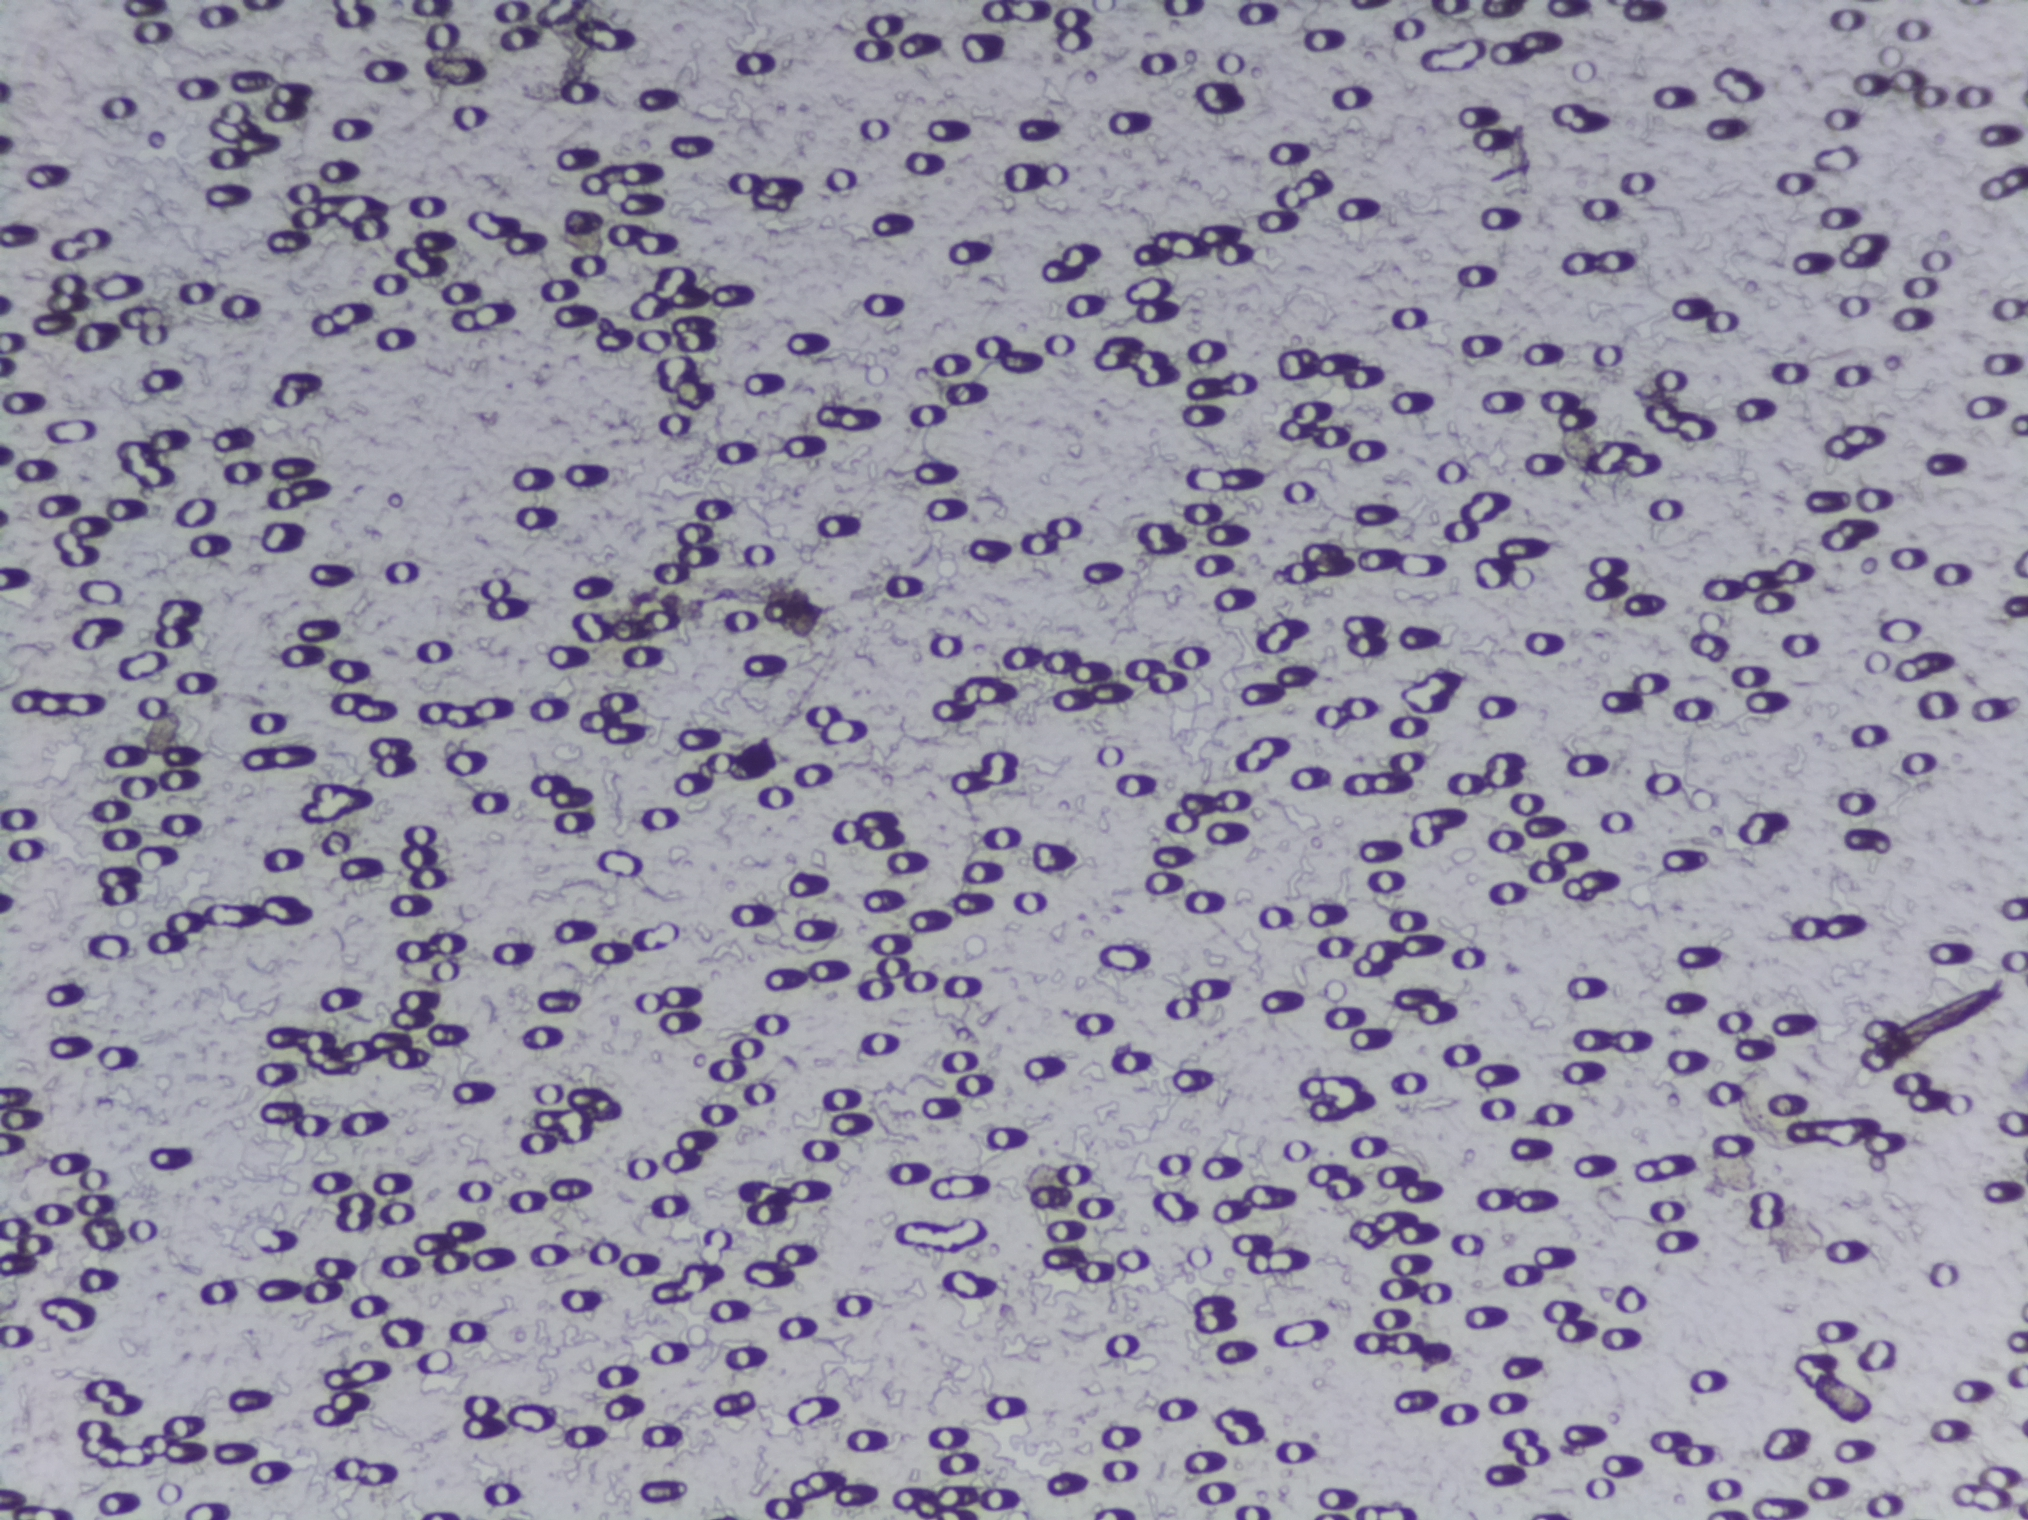
One field of view of a urine filter membrane, 4× objective, 2028 × 1520 pixels.
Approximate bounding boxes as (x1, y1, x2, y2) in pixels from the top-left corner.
The expert annotation marks no Schistosoma egg in this field of view.